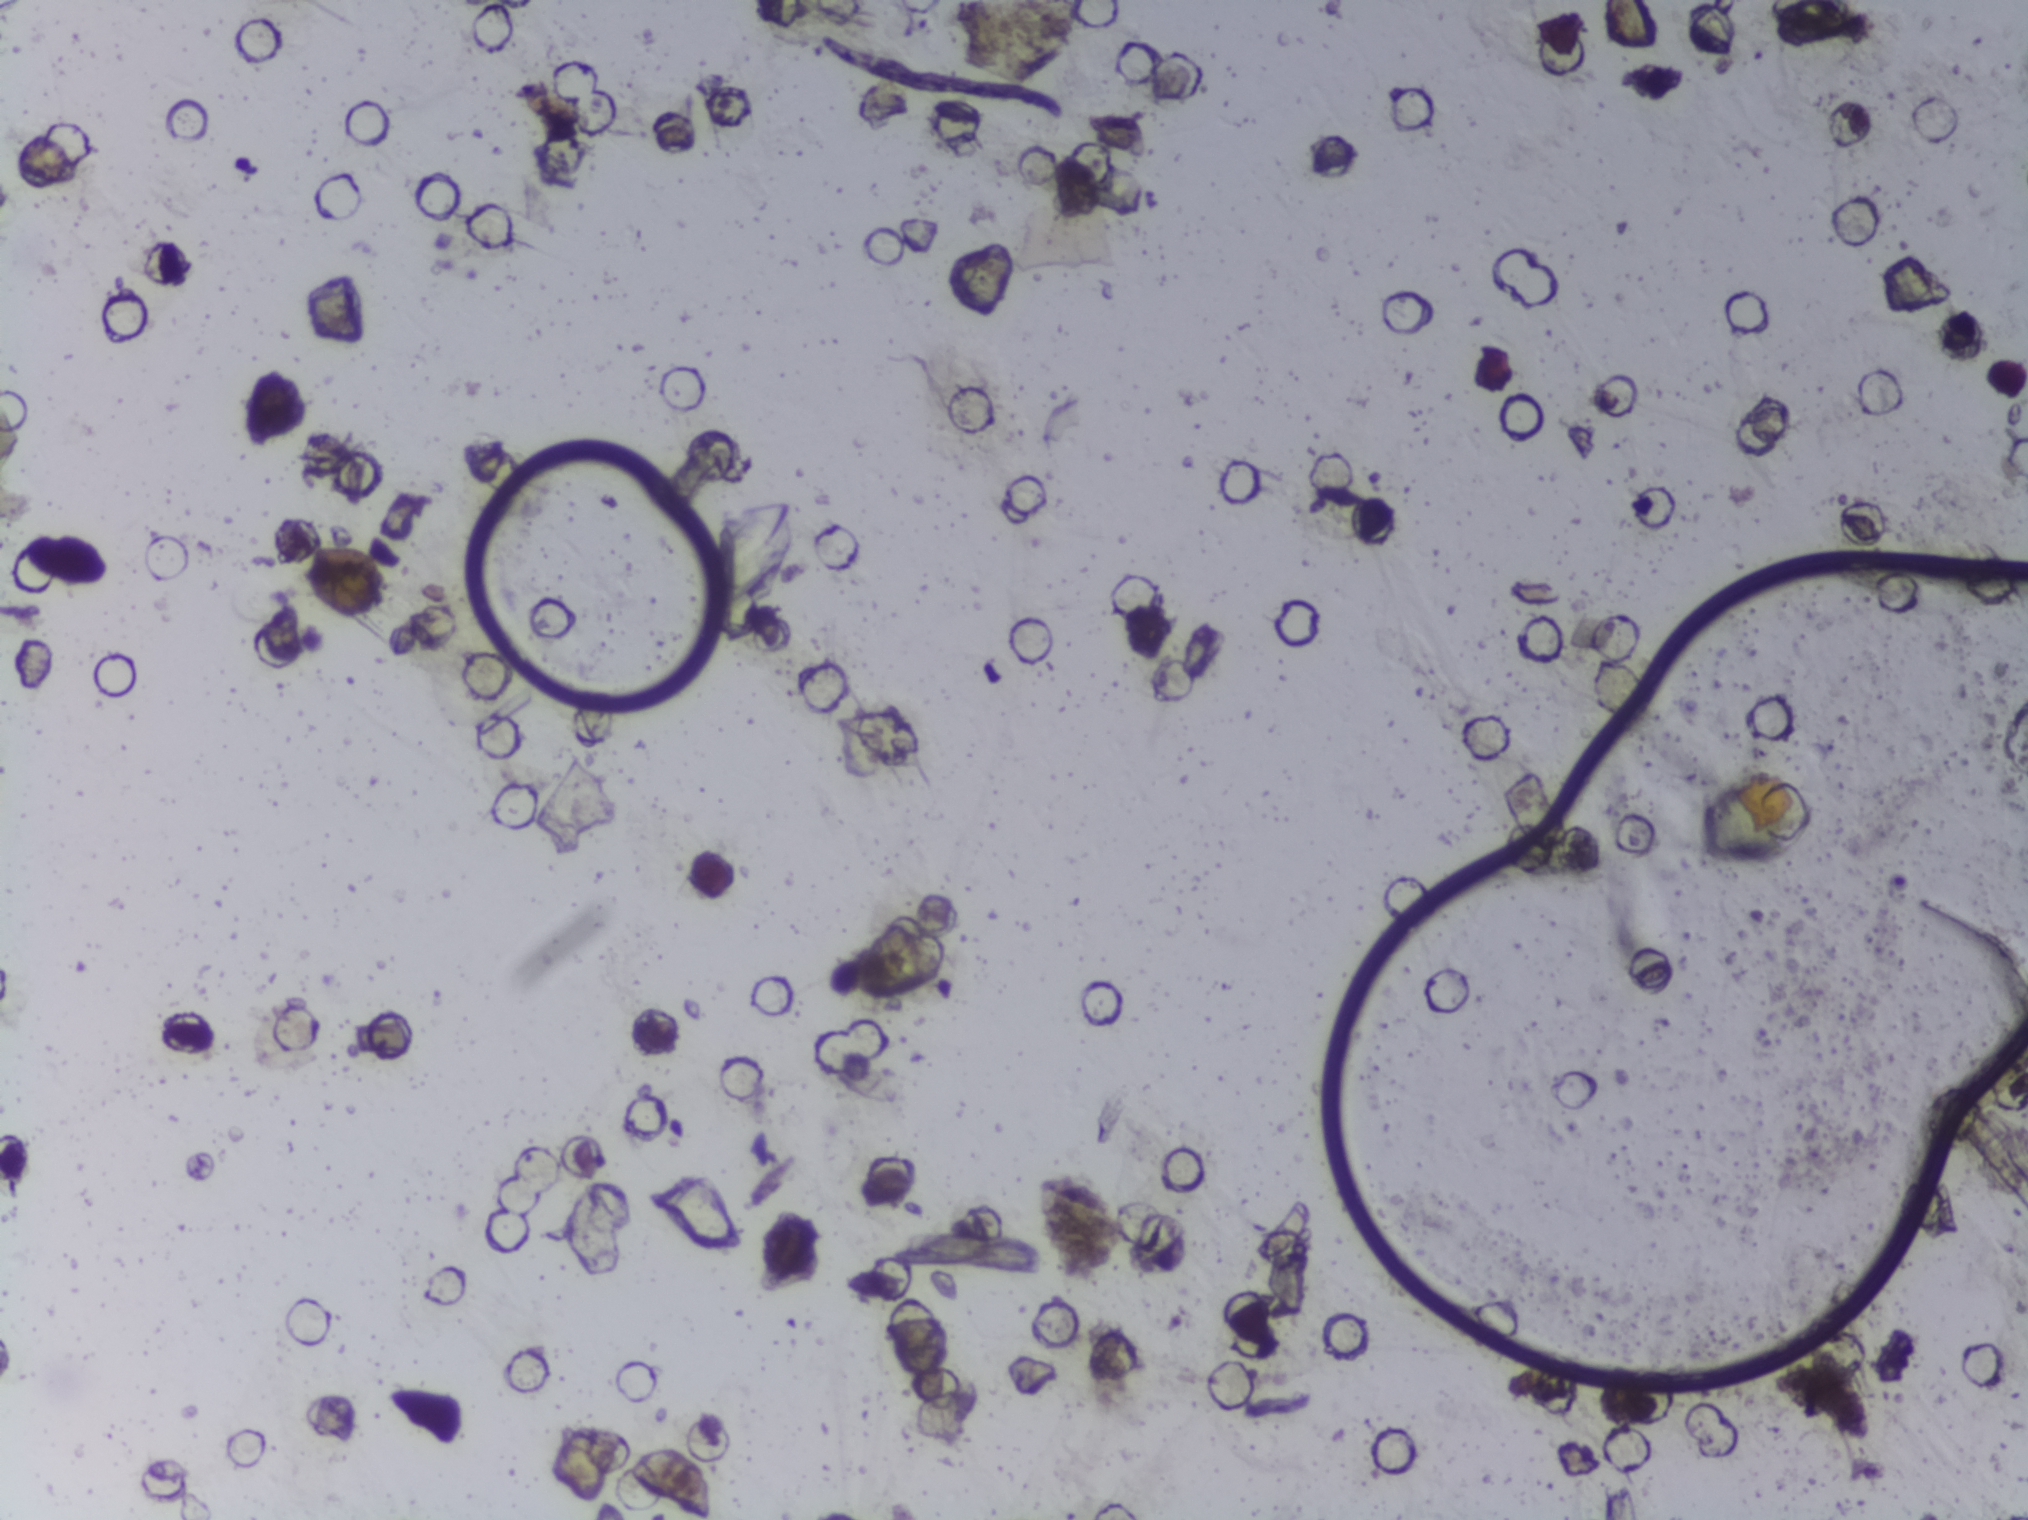
Photograph from an automated digital microscope: urine filter membrane, 4× objective. Field of view: about 1.5 mm wide and 1.1 mm high.
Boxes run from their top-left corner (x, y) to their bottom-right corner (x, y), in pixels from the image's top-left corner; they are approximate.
No Schistosoma egg is outlined in this image's expert annotation.